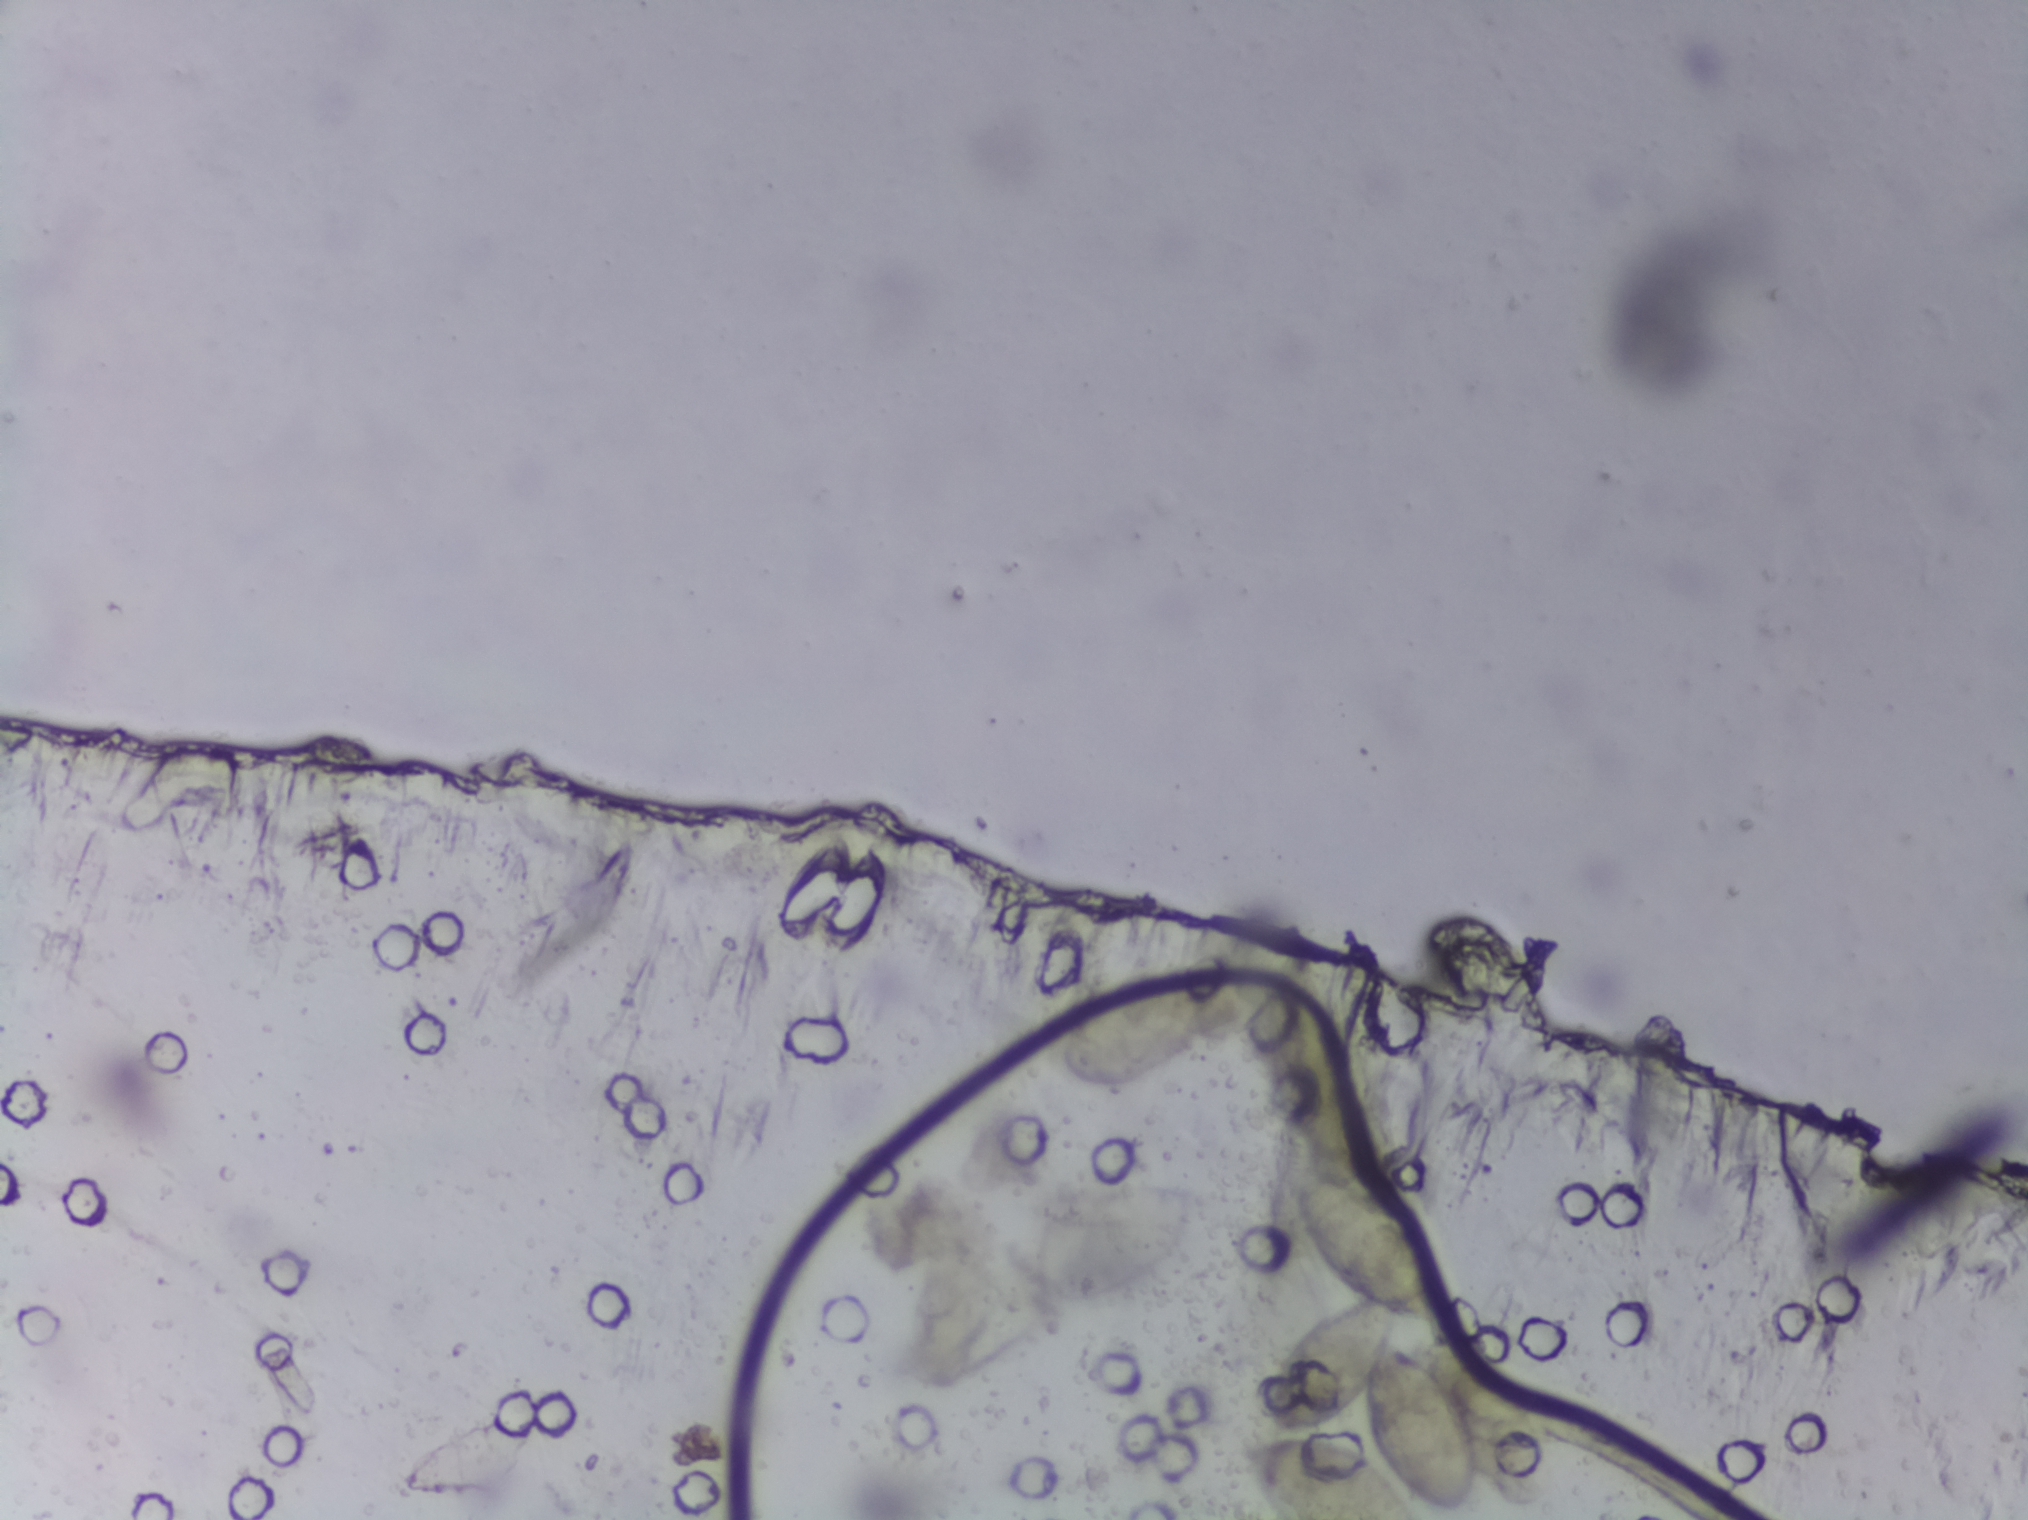
Urine filter membrane photographed through a 4× microscope objective. The image covers about 1.5 × 1.1 mm of the membrane.
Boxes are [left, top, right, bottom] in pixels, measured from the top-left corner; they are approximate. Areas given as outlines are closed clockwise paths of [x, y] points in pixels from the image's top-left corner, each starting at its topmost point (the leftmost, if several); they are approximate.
The expert annotation outlines Schistosoma eggs in three areas, left to right: box [1022, 1175, 1207, 1310]; box [1054, 969, 1233, 1088]; outline [1304, 1169], [1372, 1191], [1428, 1266], [1437, 1296], [1435, 1320], [1423, 1330], [1408, 1327], [1406, 1347], [1431, 1362], [1442, 1326], [1476, 1323], [1536, 1381], [1545, 1417], [1545, 1487], [1532, 1513], [1502, 1510], [1476, 1473], [1471, 1507], [1456, 1519], [1438, 1519], [1415, 1503], [1419, 1519], [1280, 1519], [1232, 1476], [1230, 1442], [1248, 1427], [1266, 1426], [1262, 1401], [1284, 1350], [1310, 1310], [1338, 1294], [1300, 1222] (eggs clustered together; reaching the bottom edge of the frame). A single outlined area may contain several eggs.